Photomicrograph of a urine filtration membrane, 4× objective.
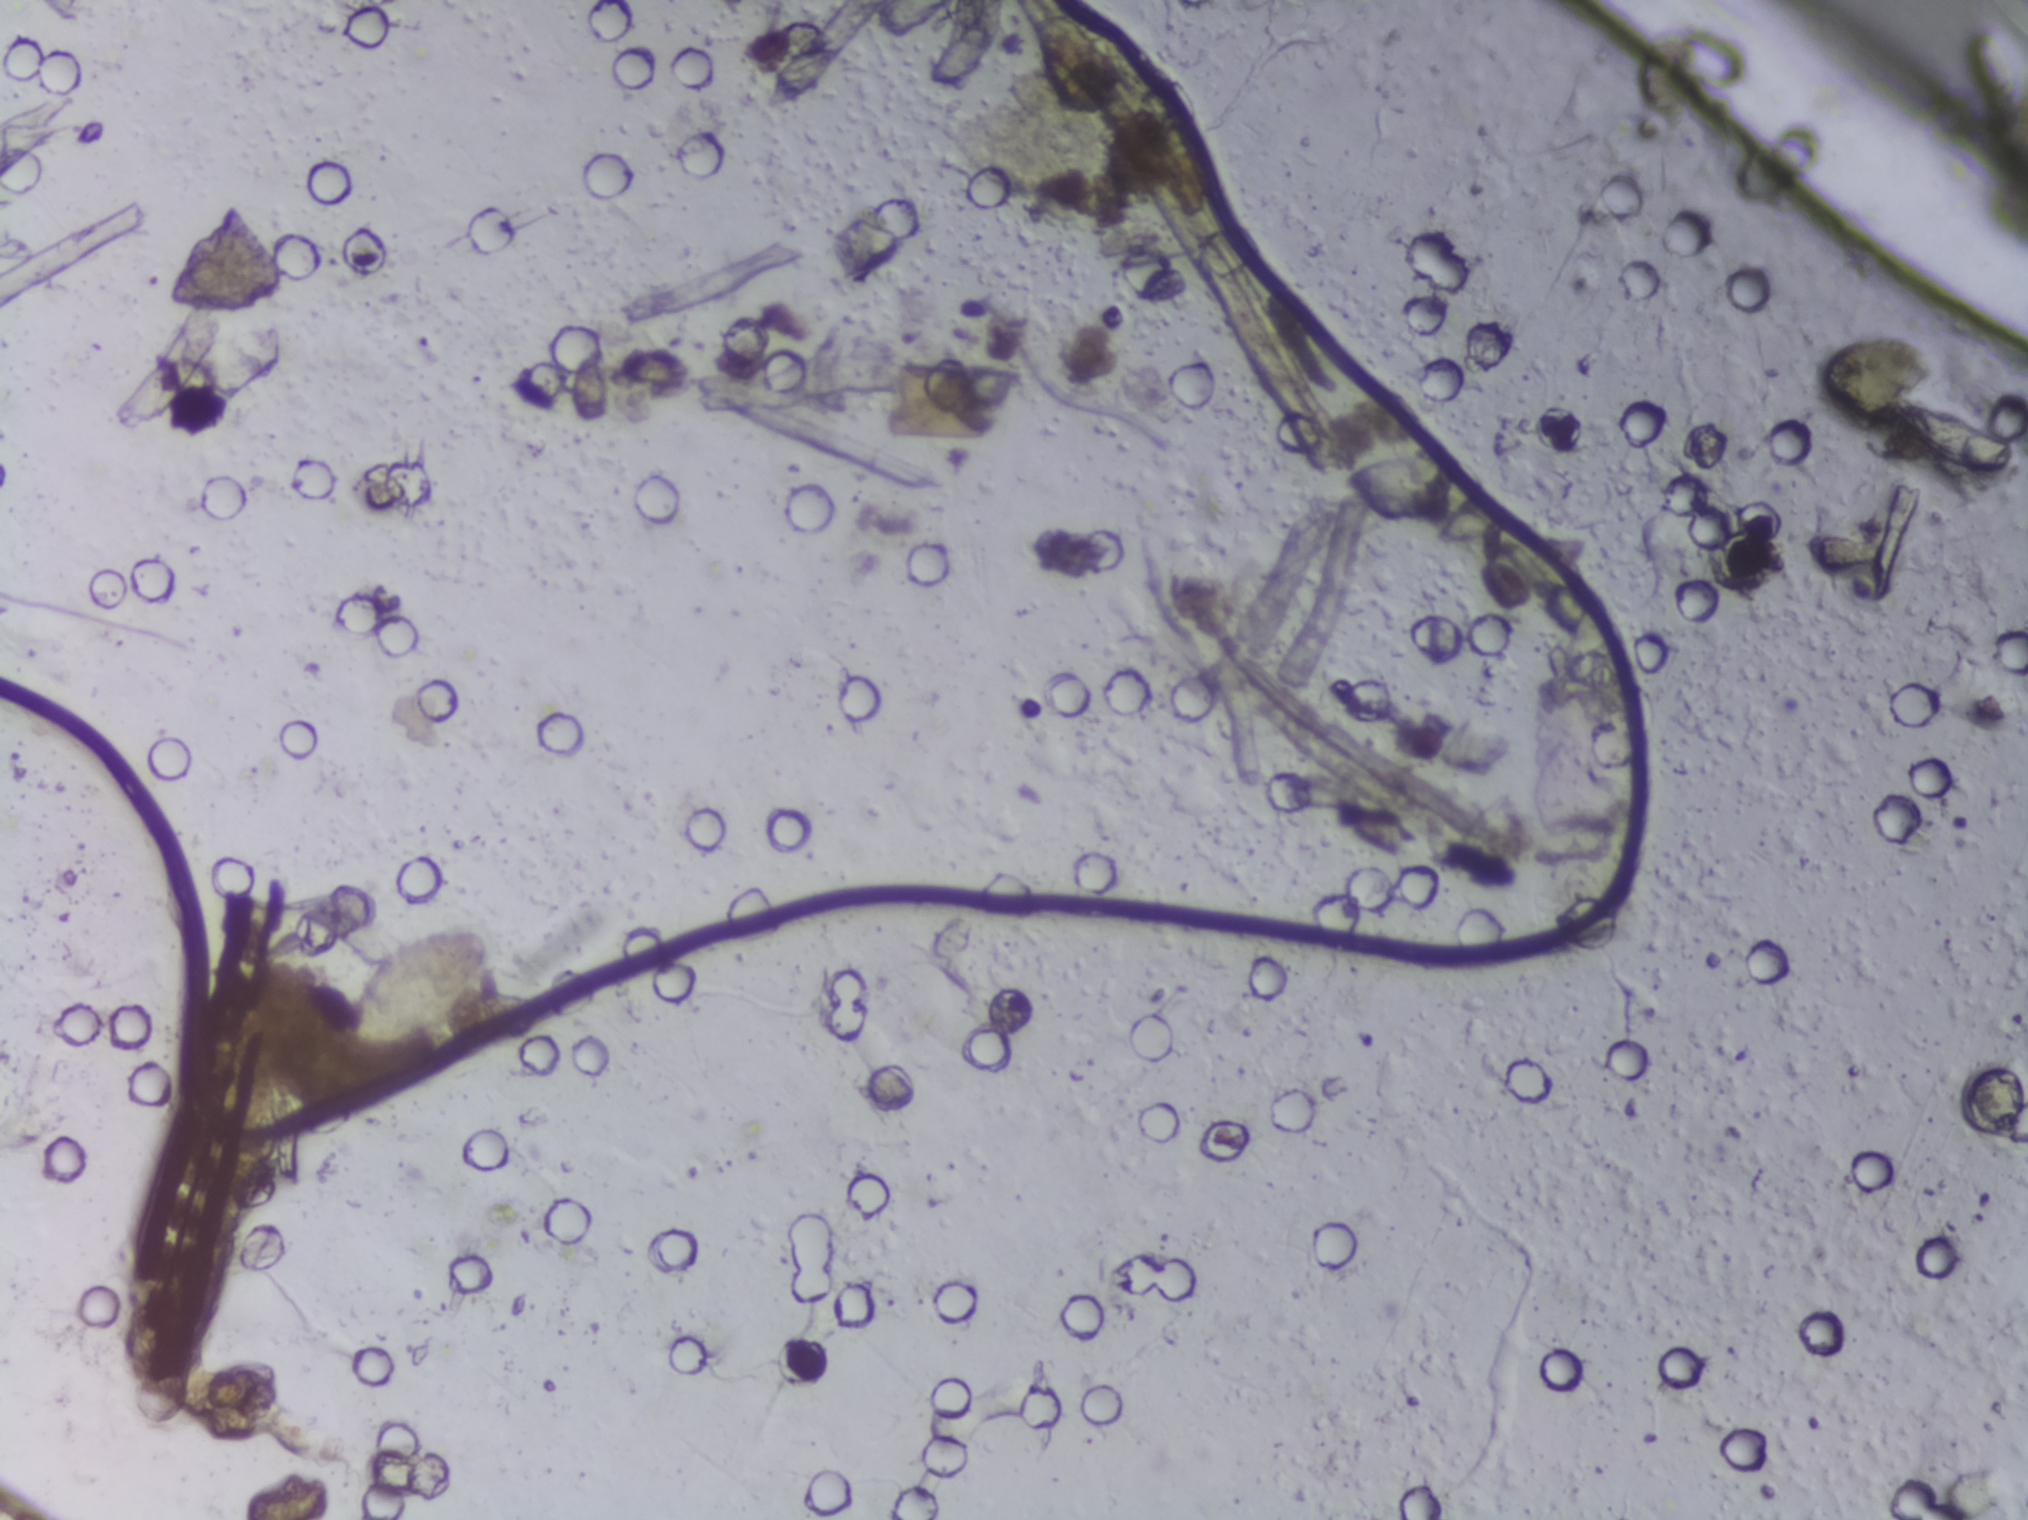
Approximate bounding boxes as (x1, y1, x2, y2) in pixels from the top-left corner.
Areas outlined as Schistosoma eggs: (340, 927, 494, 1054). Eggs that touch can end up inside the same outlined area. A marked egg may occasionally be S. mansoni rather than S. haematobium.